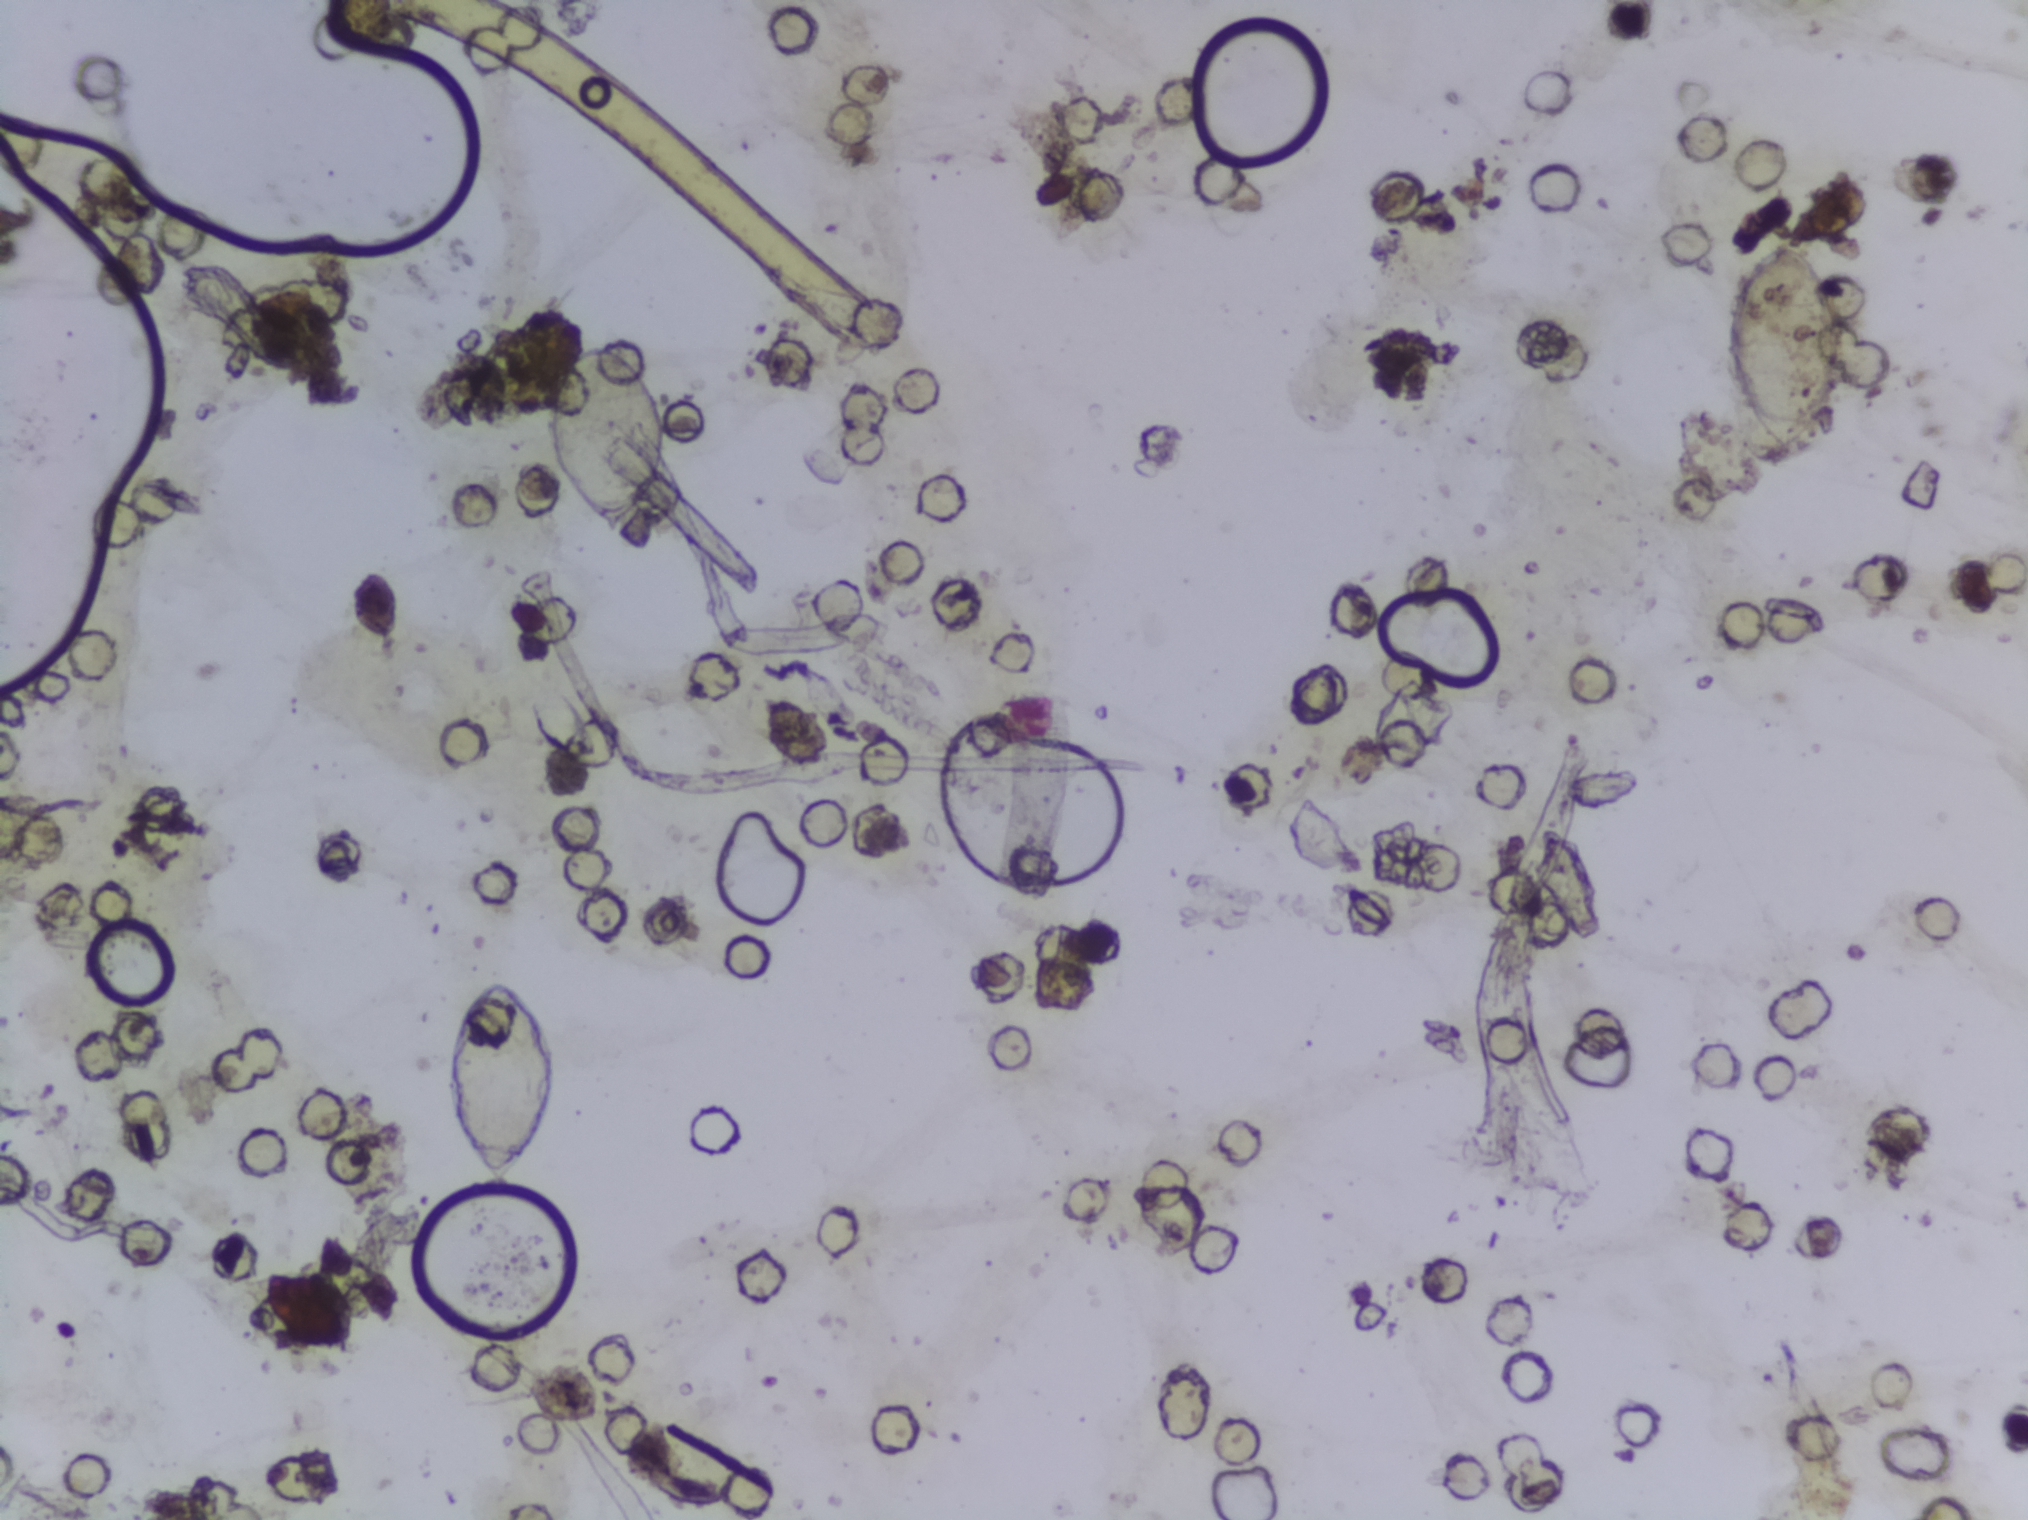
Urine filter membrane photographed through a 4× microscope objective.
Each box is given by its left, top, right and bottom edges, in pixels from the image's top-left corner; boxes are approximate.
Three areas of this image are outlined as Schistosoma eggs, from left to right: (left=446, top=974, right=557, bottom=1185); (left=548, top=340, right=670, bottom=536); (left=1728, top=231, right=1847, bottom=460). An outlined area can hold more than one egg. A marked egg may occasionally be S. mansoni rather than S. haematobium.